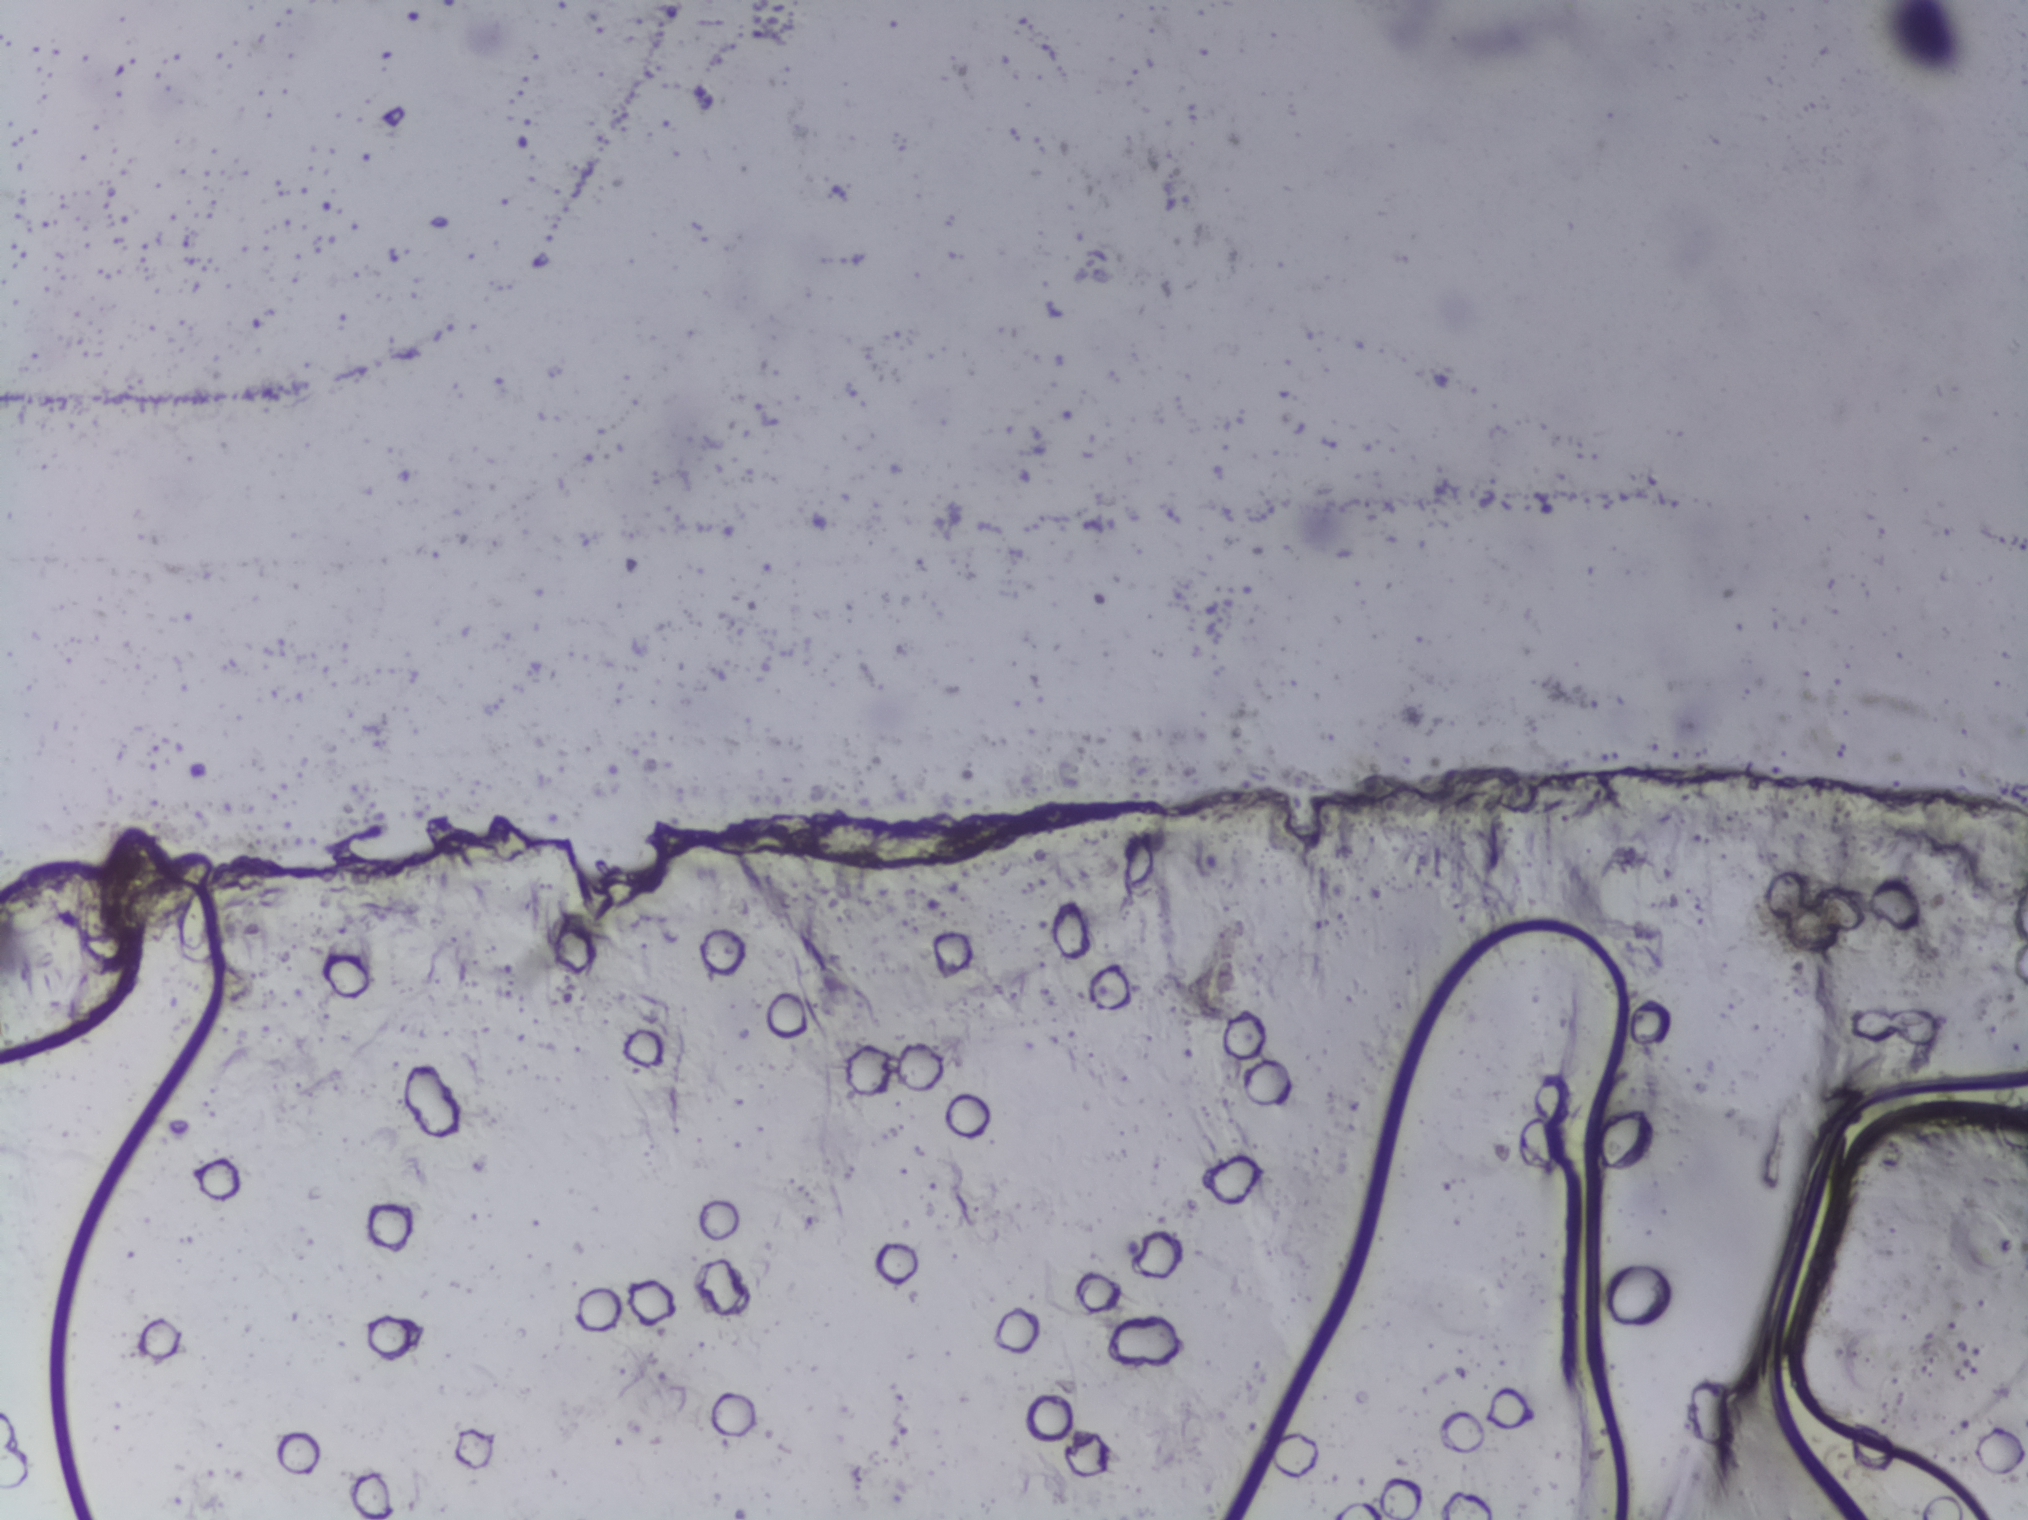
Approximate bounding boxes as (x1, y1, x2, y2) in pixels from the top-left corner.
The expert annotation marks no Schistosoma egg in this field of view.
One field of view of a urine filter membrane, 4× objective, 2028 × 1520 pixels.